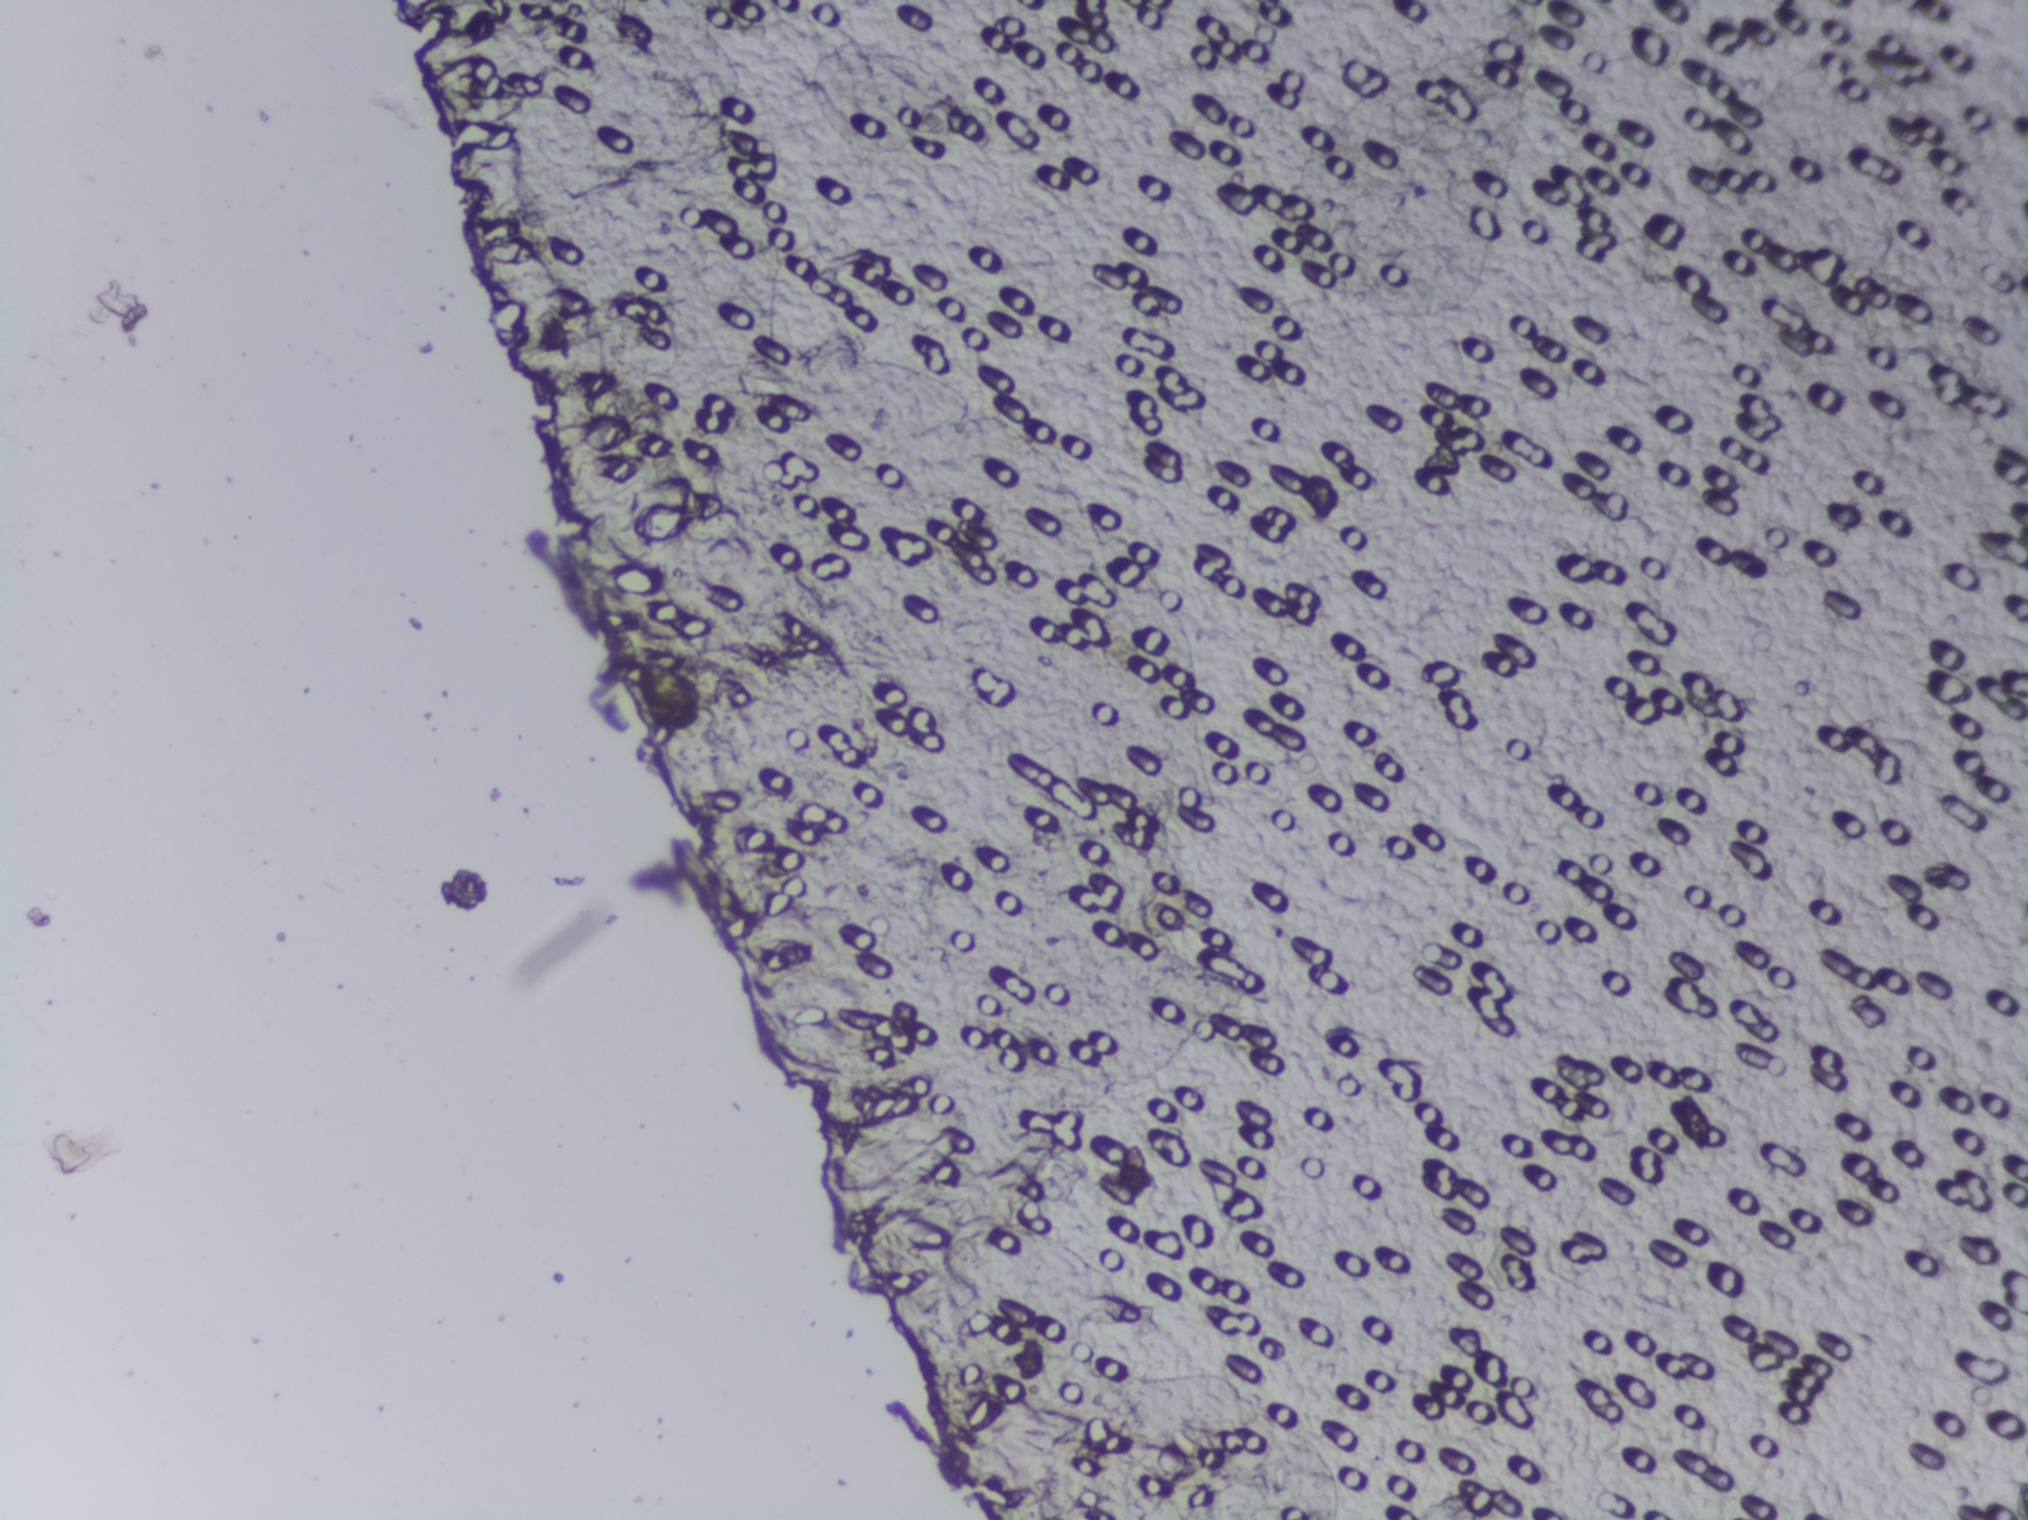
One field of view of a urine filter membrane, 4× objective, 2028 × 1520 pixels.
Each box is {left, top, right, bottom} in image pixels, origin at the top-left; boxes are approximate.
Findings: one area outlined as Schistosoma eggs. Location: {638, 659, 701, 732}. An outlined area can hold more than one egg.